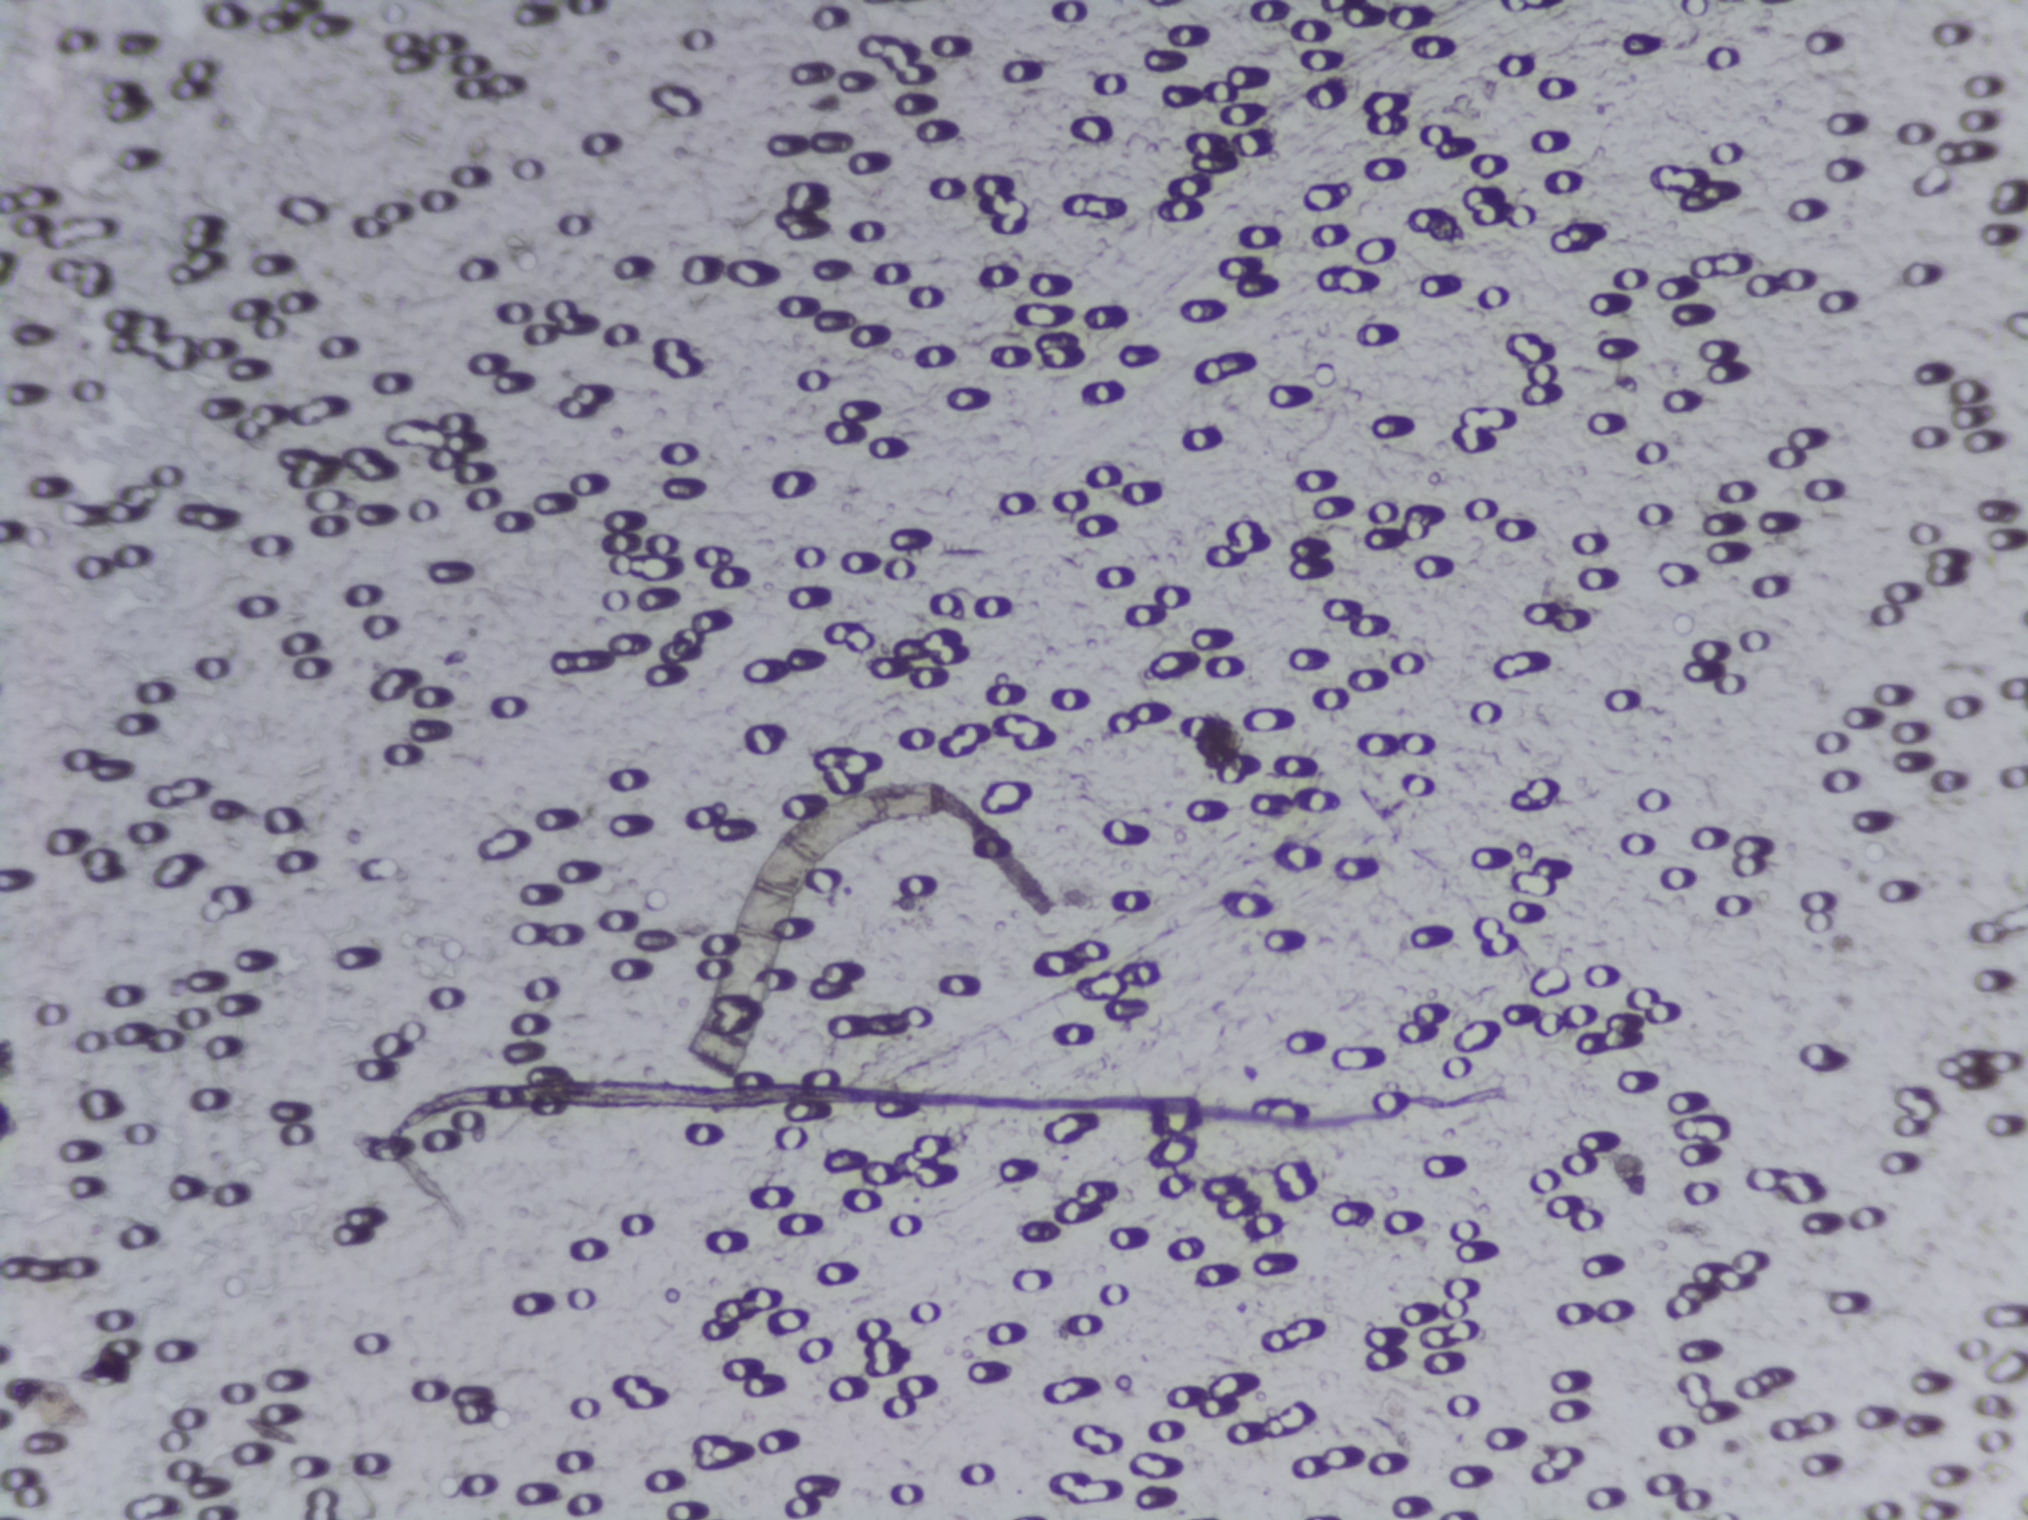
One field of view of a urine filter membrane, 4× objective, 2028 × 1520 pixels. The field of view is about 1.5 mm × 1.1 mm.
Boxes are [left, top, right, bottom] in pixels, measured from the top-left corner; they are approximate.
No area of this image was outlined as a Schistosoma egg.